One field of view of a urine filter membrane, 4× objective, 2028 × 1520 pixels.
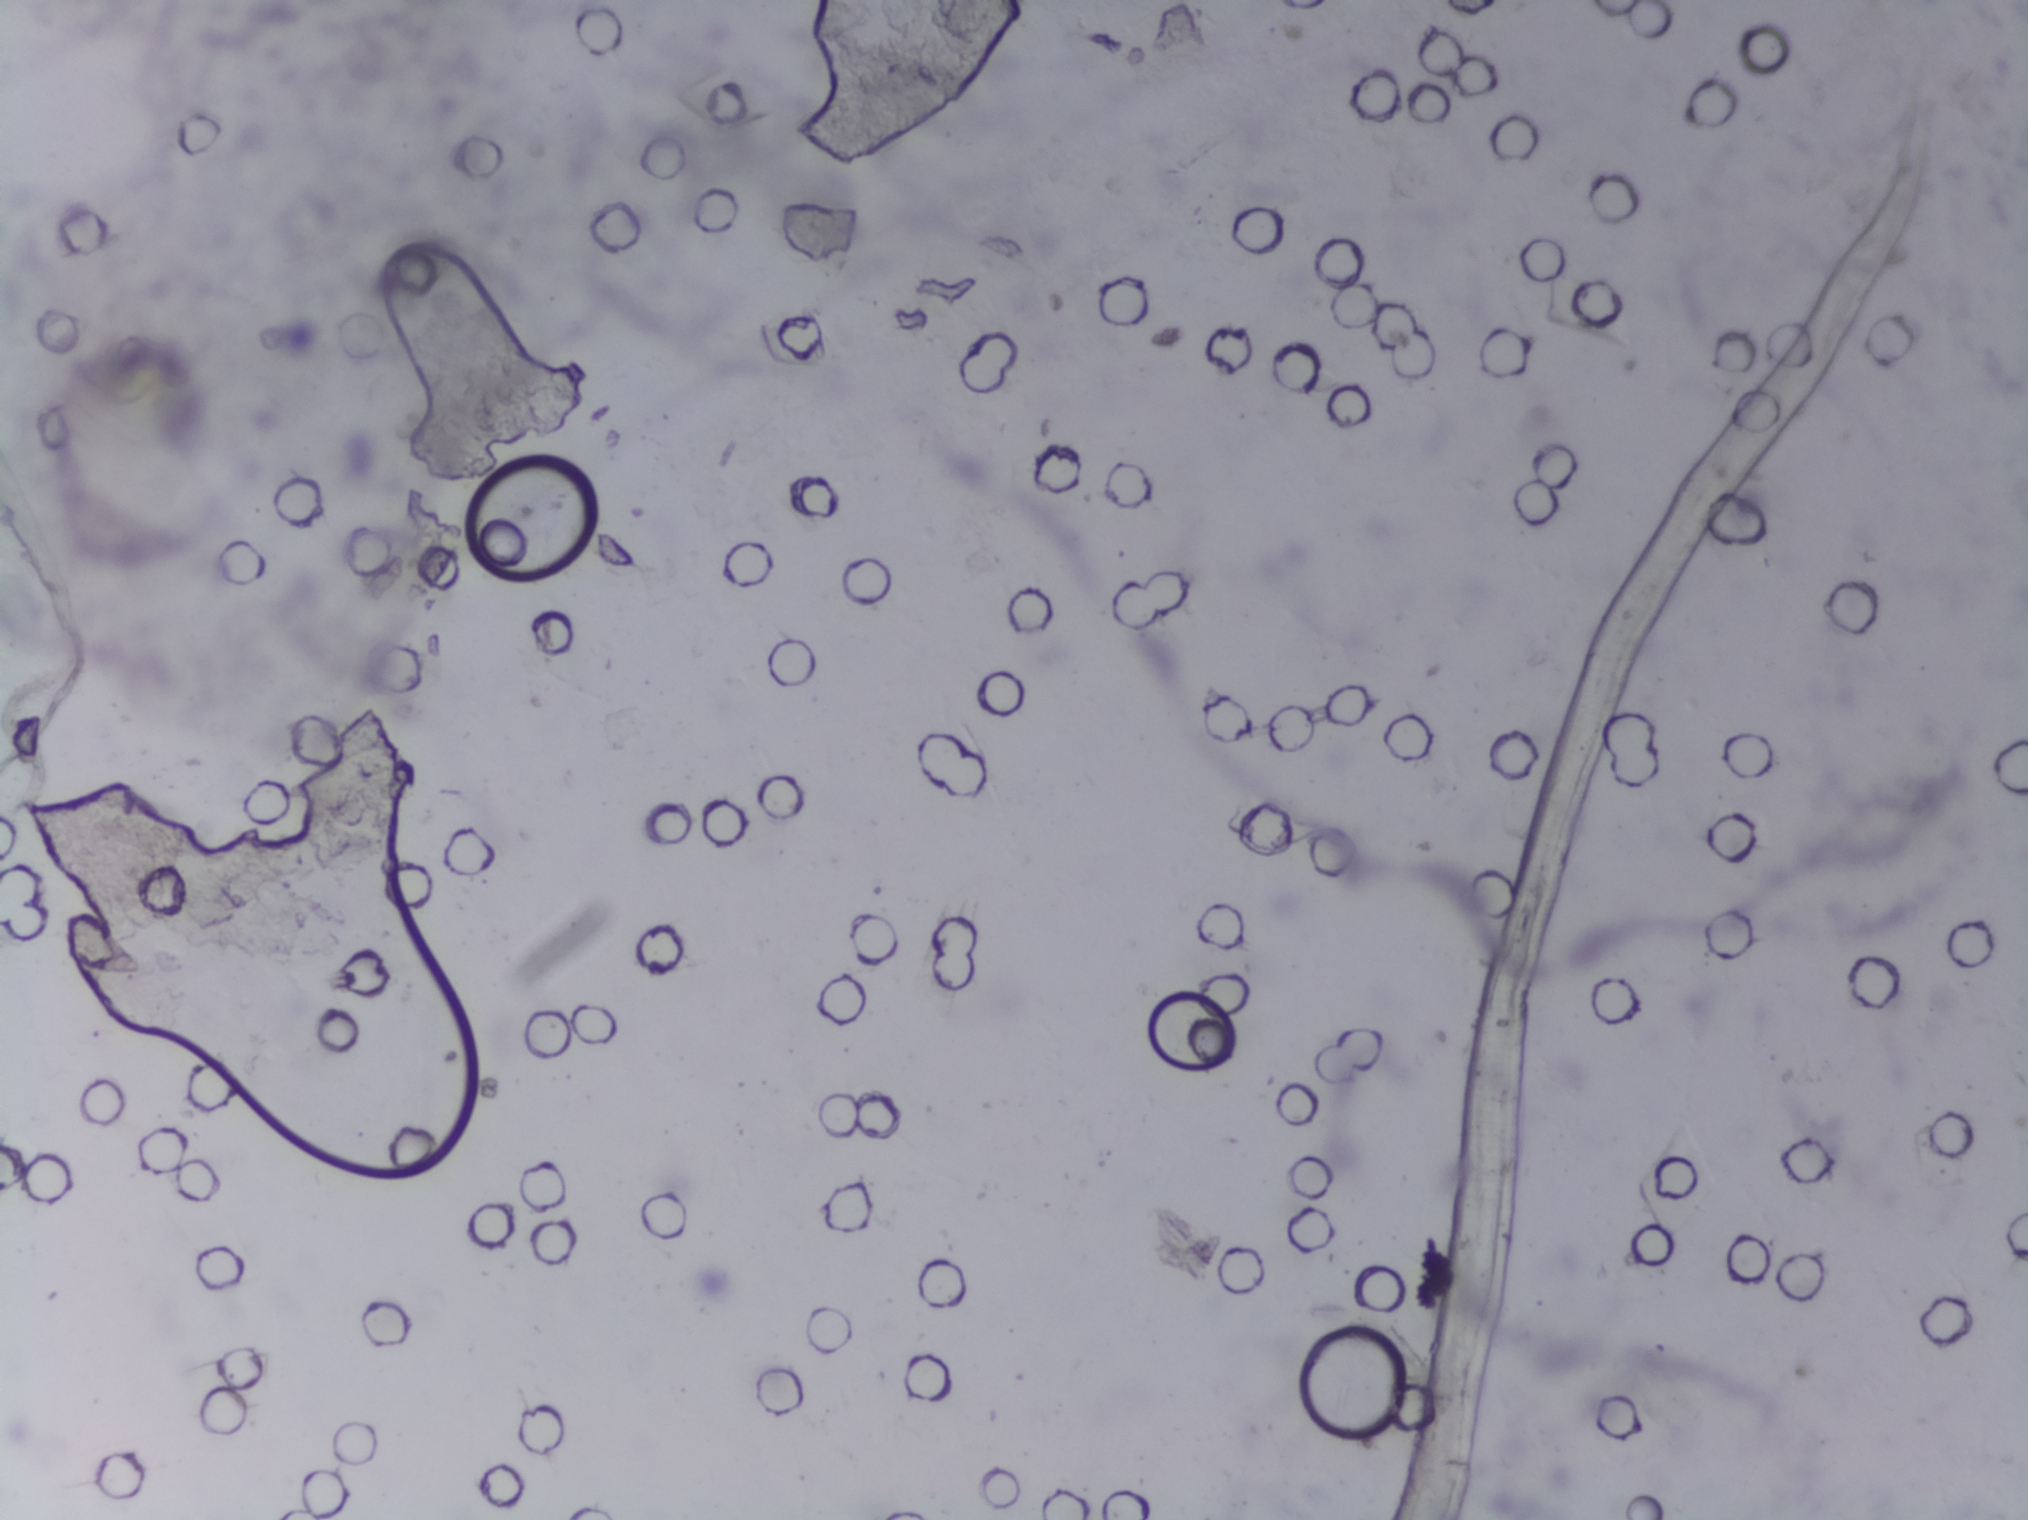
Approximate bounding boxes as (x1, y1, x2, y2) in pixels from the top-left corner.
Schistosoma eggs: none outlined.